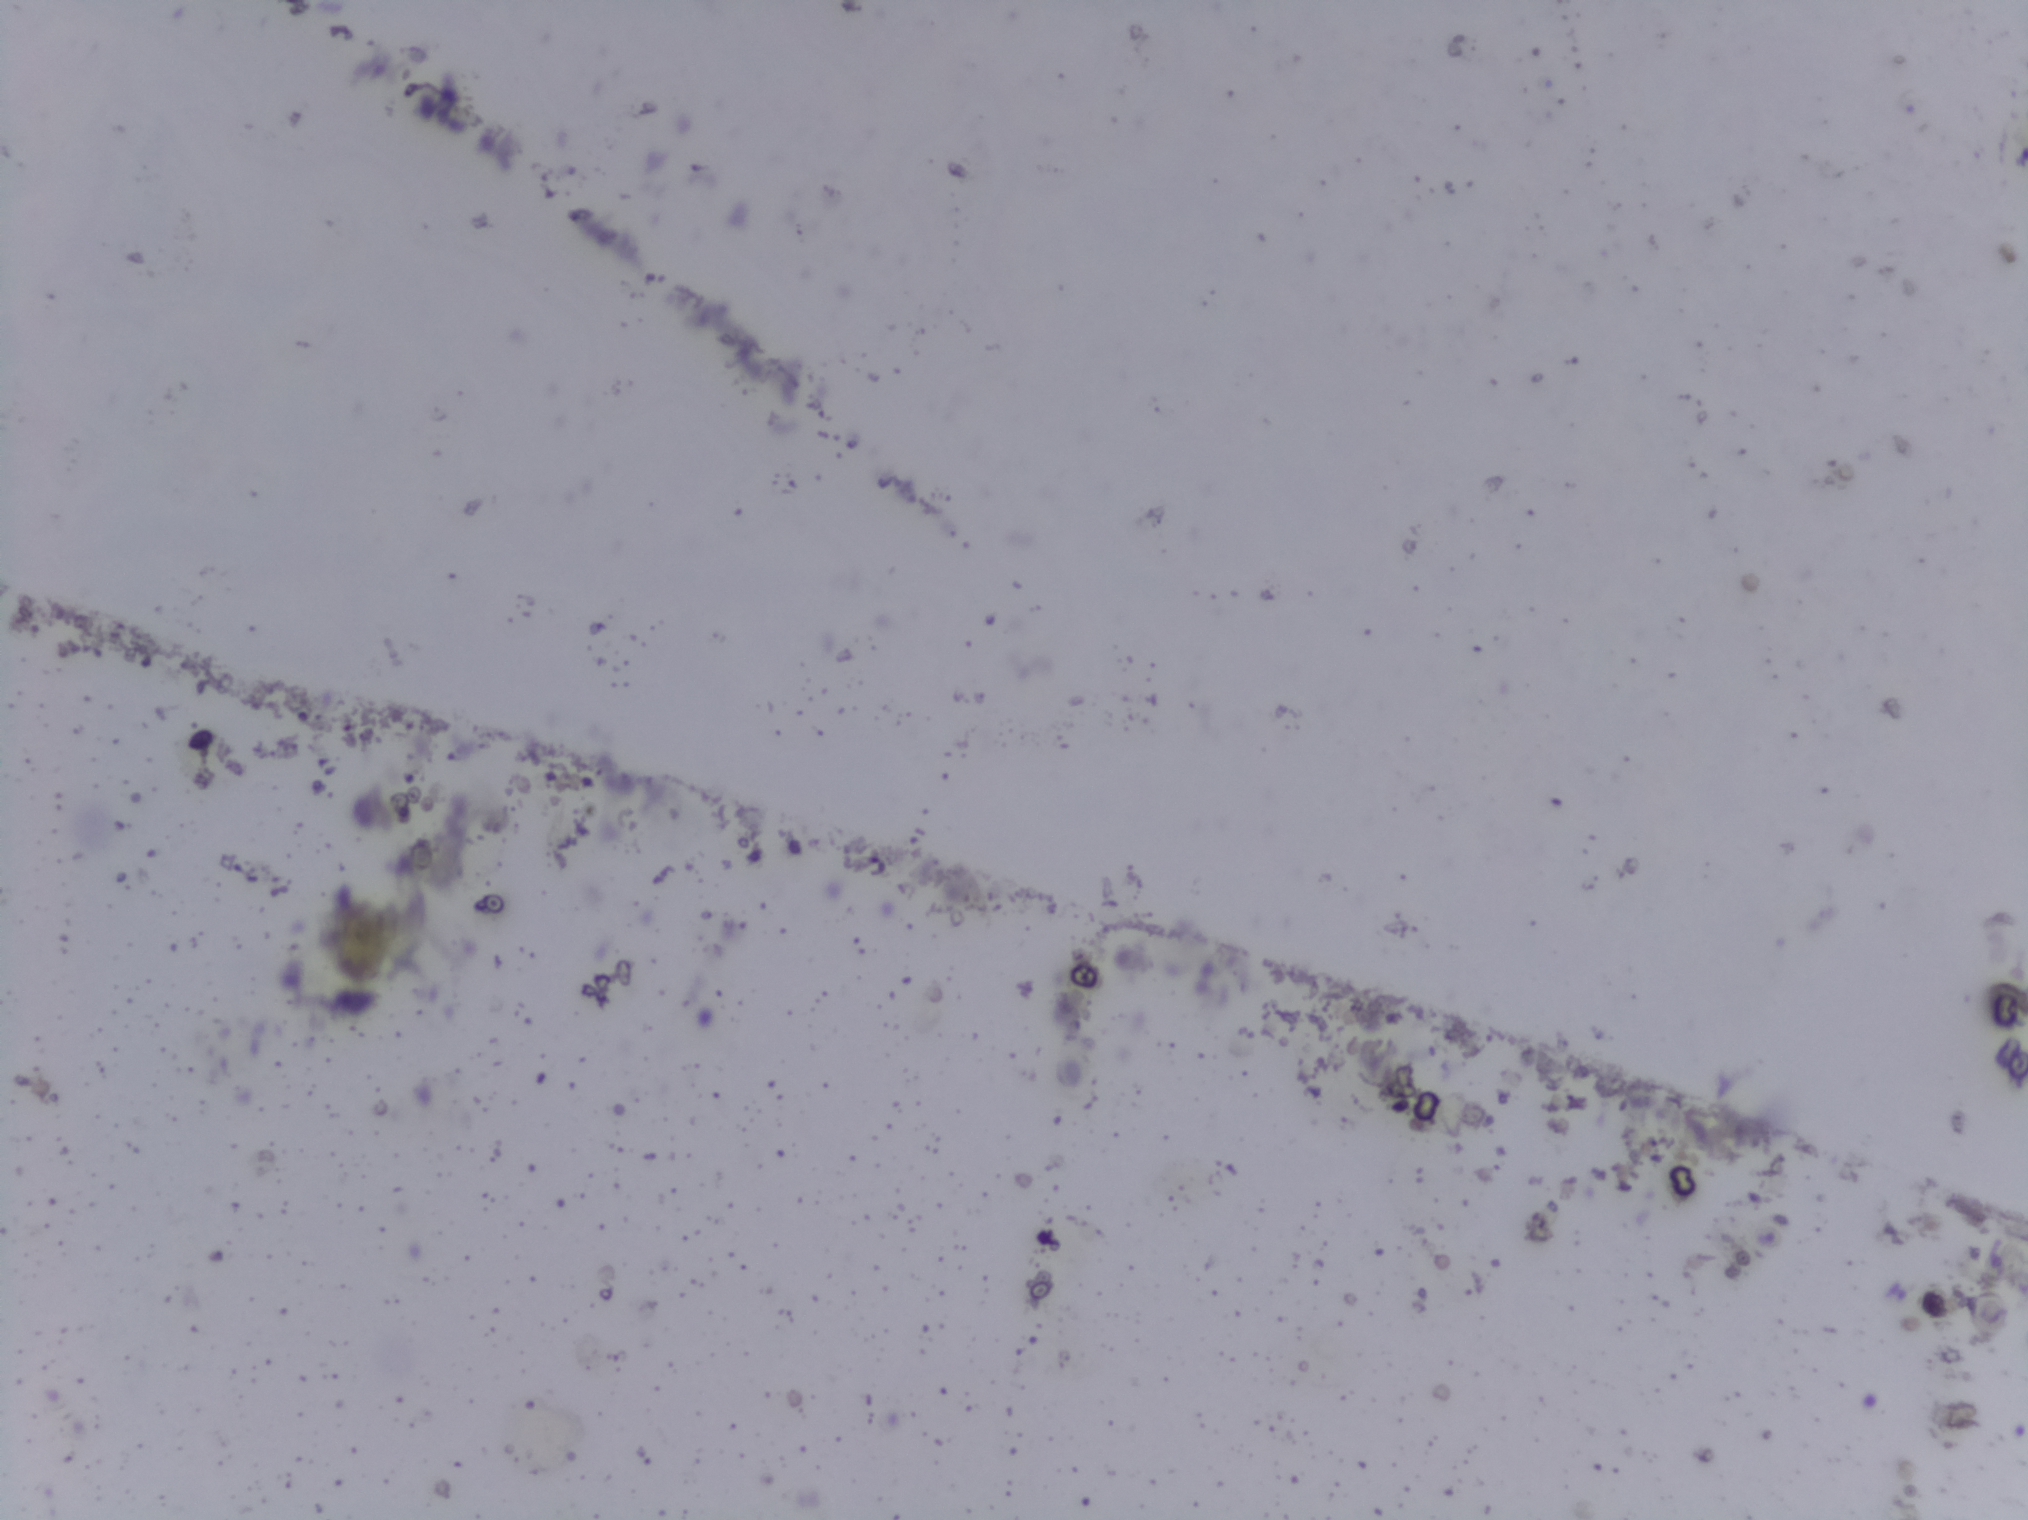
Microscope photograph (4× objective) of a membrane that a urine sample was filtered through.
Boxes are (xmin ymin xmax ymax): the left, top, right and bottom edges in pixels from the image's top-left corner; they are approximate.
No Schistosoma egg is outlined in this image's expert annotation.